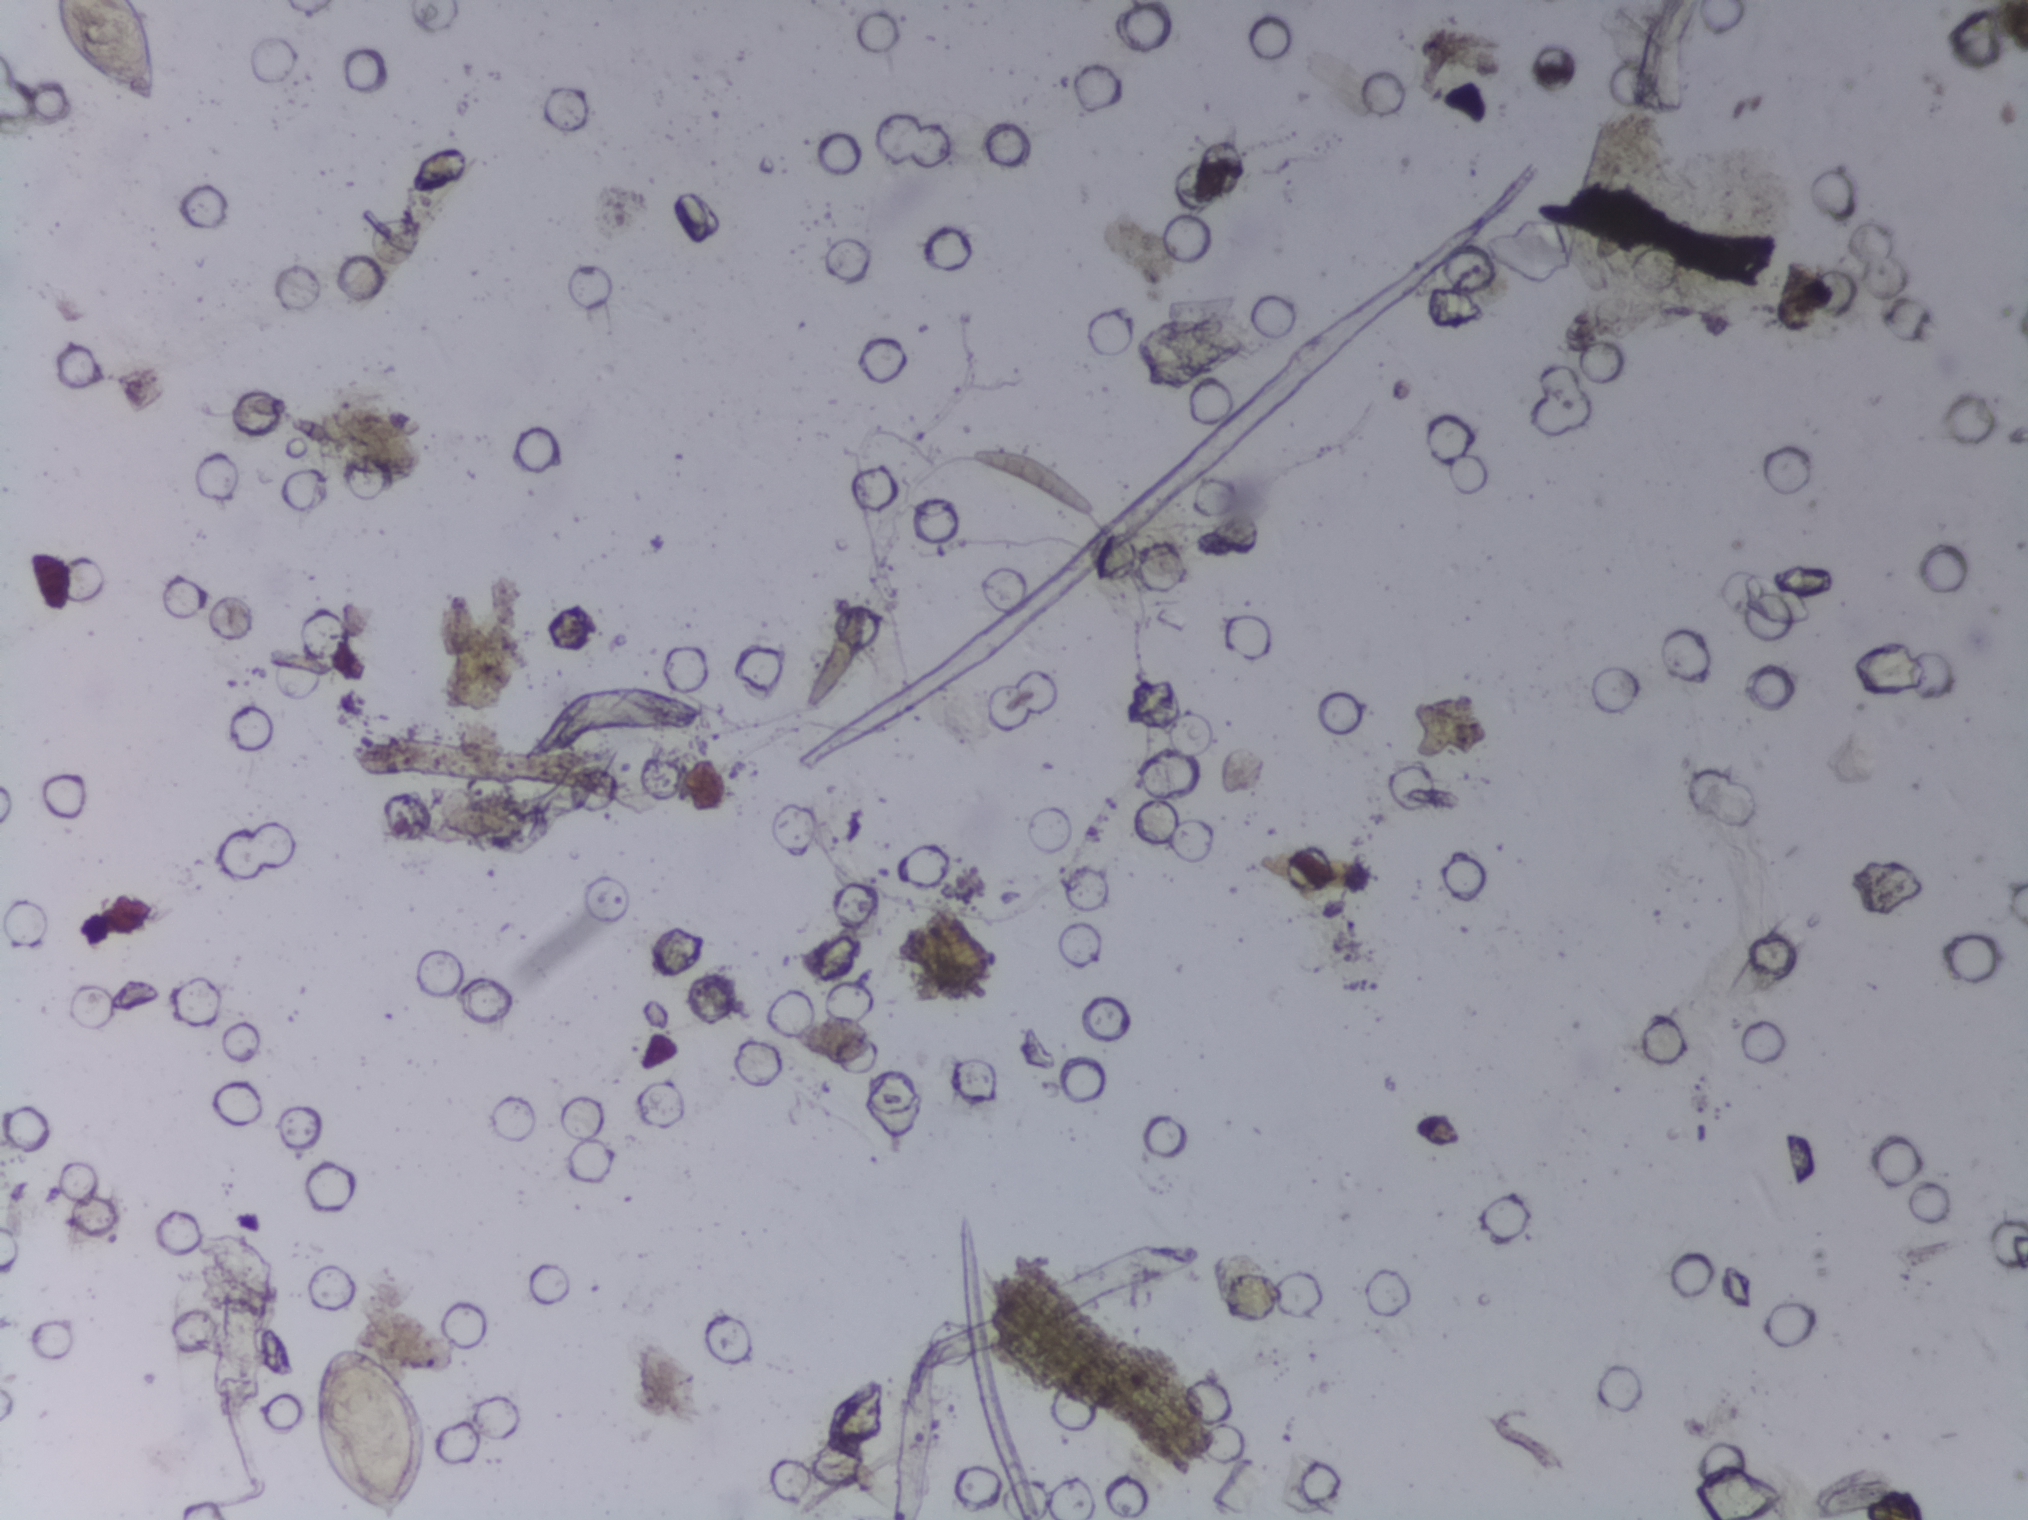
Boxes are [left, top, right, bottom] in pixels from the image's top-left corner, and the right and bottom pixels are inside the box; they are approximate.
{"schistosoma_egg_areas_xyxy_px": [[53, 0, 157, 107], [312, 1342, 434, 1519]]} Area 1 reaches the top edge of the frame. Area 2 reaches the bottom edge of the frame.
An outlined area can hold more than one egg.
Photograph from an automated digital microscope: urine filter membrane, 4× objective.